Photograph from an automated digital microscope: urine filter membrane, 4× objective. The image covers about 1.5 × 1.1 mm of the membrane.
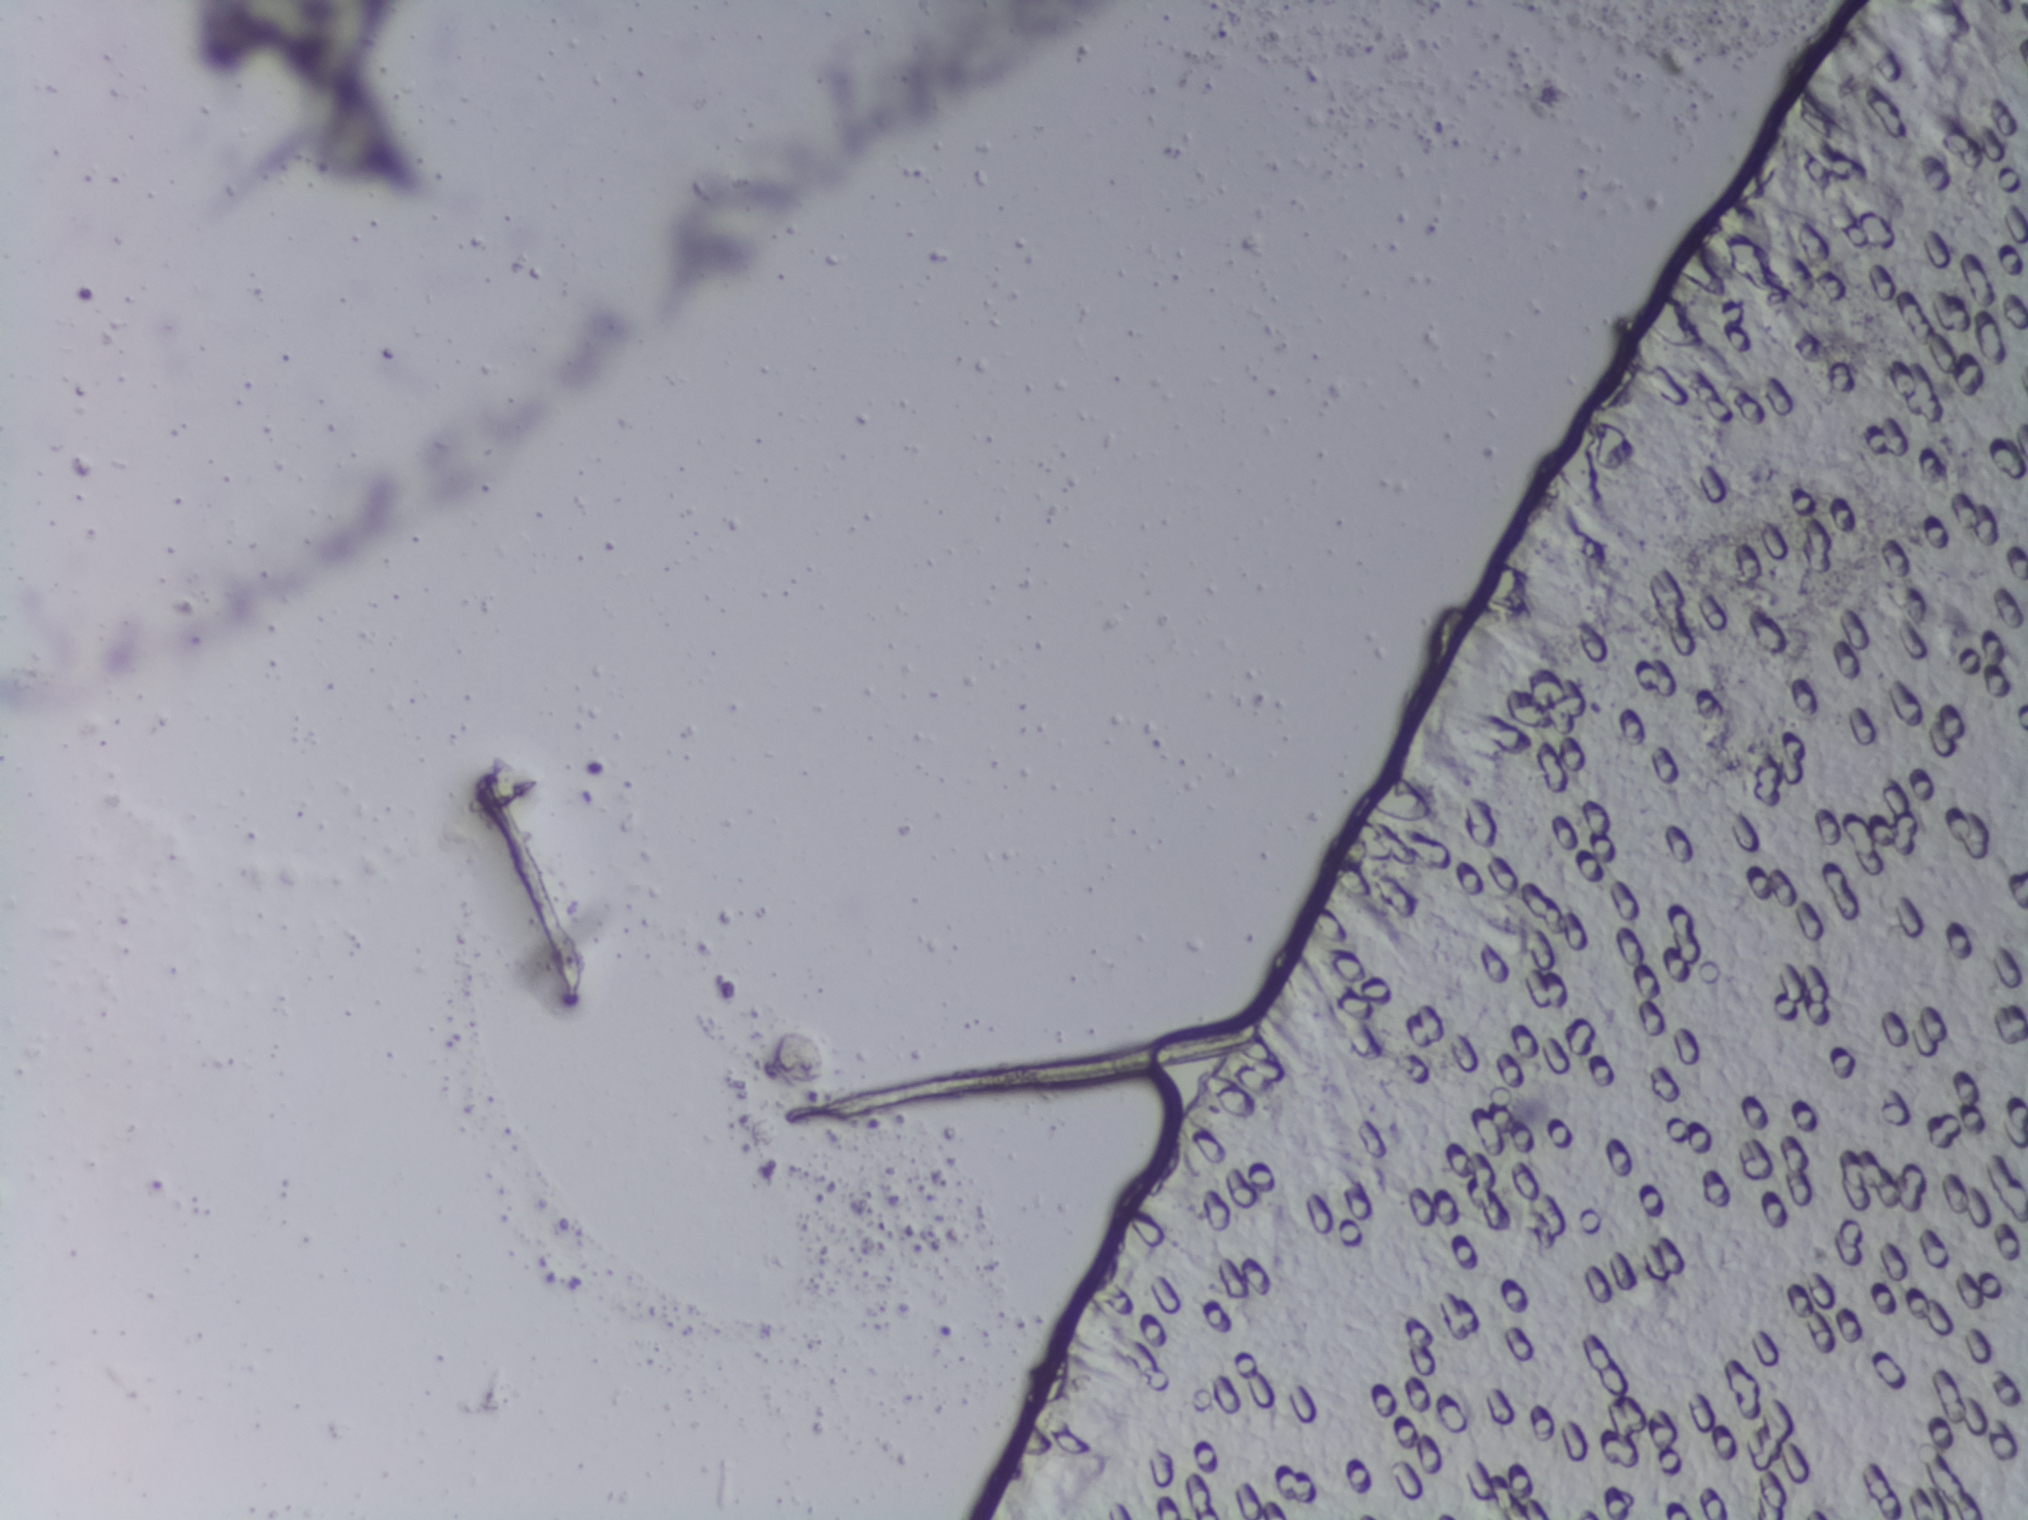
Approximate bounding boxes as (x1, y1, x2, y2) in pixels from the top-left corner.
The expert annotation marks no Schistosoma egg in this field of view.